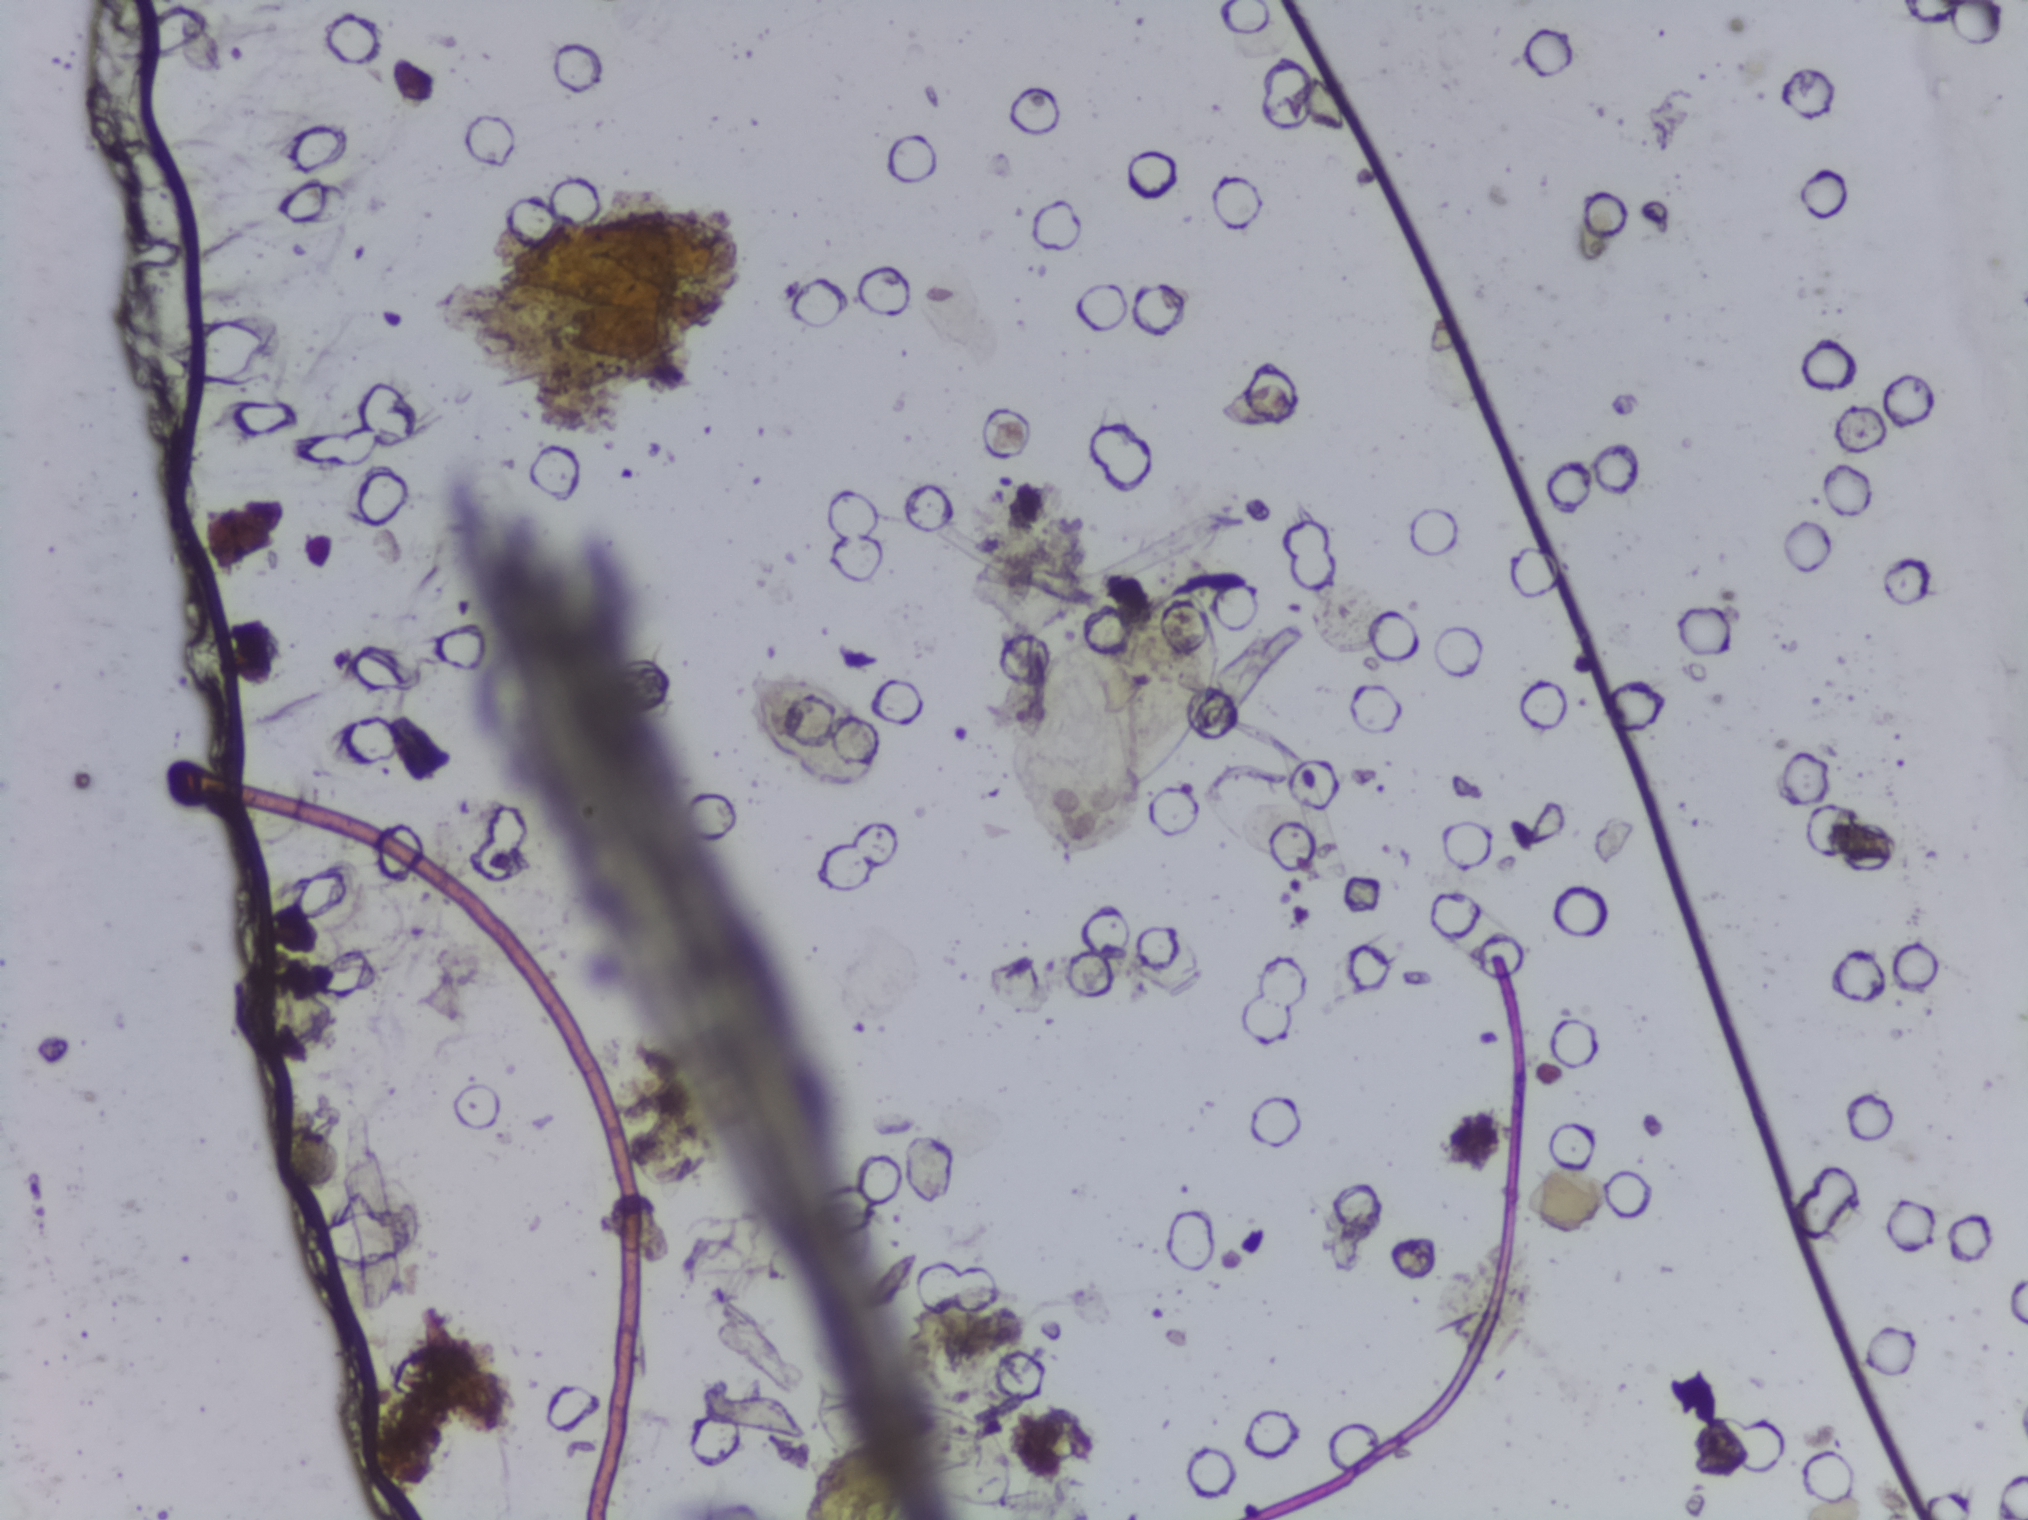
Photomicrograph of a urine filtration membrane, 4× objective. Field of view: about 1.5 mm wide and 1.1 mm high.
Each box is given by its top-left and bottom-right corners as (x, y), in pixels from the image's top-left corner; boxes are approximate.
Schistosoma eggs, outlined areas: top-left (745, 673), bottom-right (881, 788); top-left (801, 1376), bottom-right (1018, 1507); top-left (1098, 580), bottom-right (1218, 796). A single outlined area may contain several eggs.